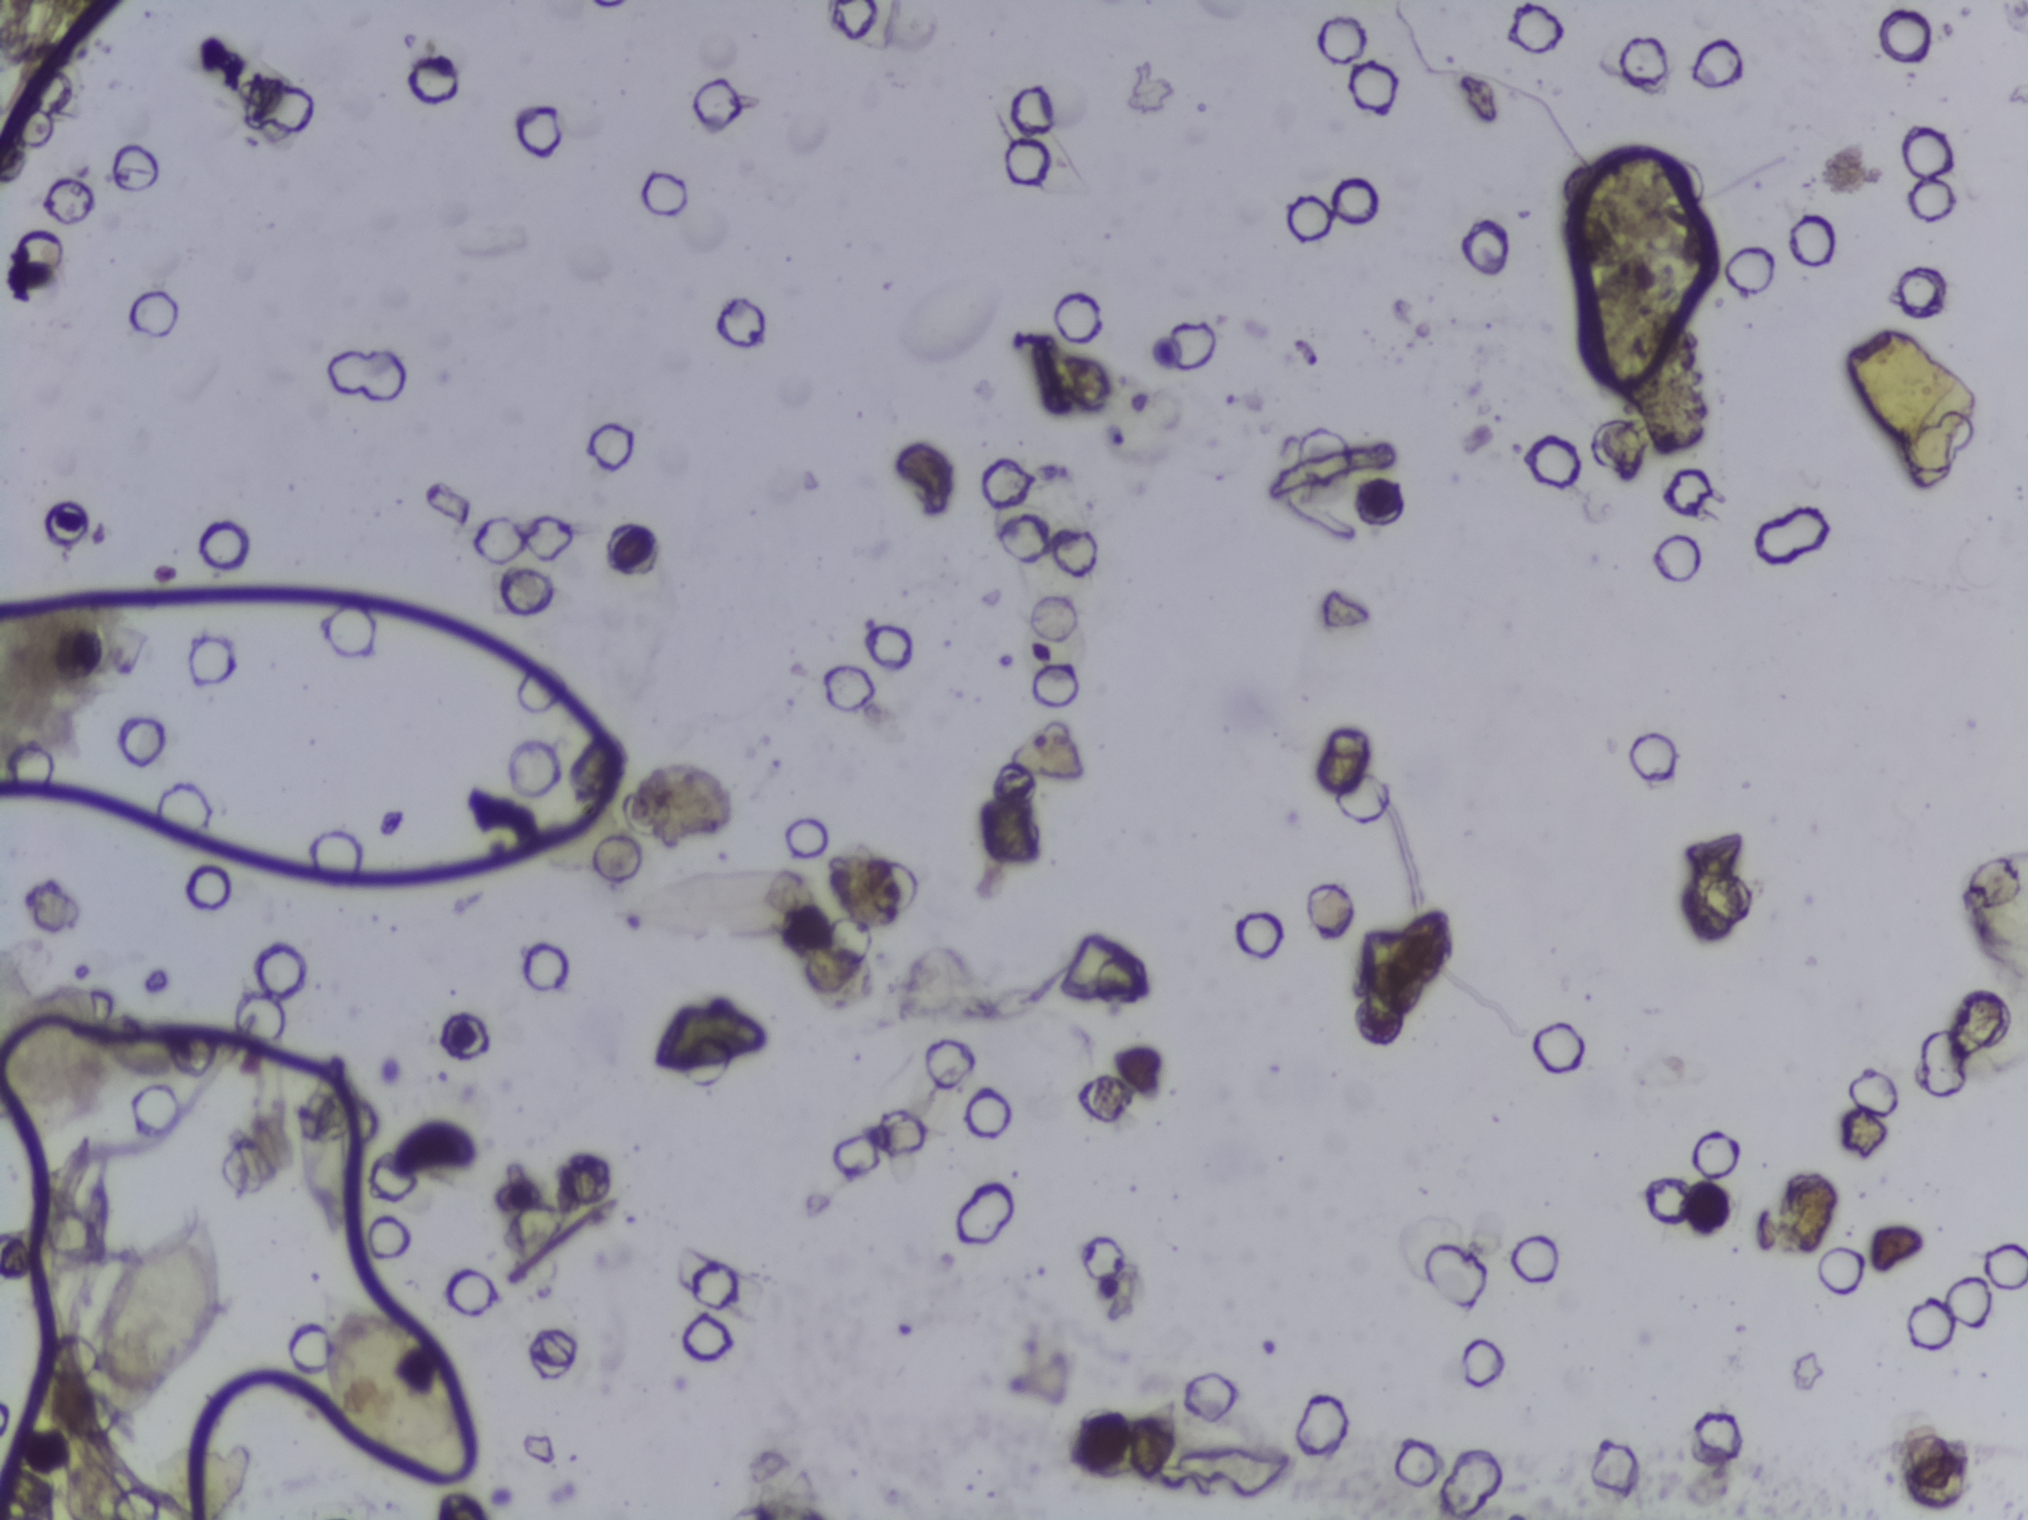
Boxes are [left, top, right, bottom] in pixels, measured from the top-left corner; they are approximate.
Areas outlined as Schistosoma eggs, left to right:
1. [89, 1208, 231, 1427]
2. [315, 1281, 484, 1485]
An outlined area can hold more than one egg.
Urine filter membrane photographed through a 4× microscope objective. The image covers about 1.5 × 1.1 mm of the membrane.